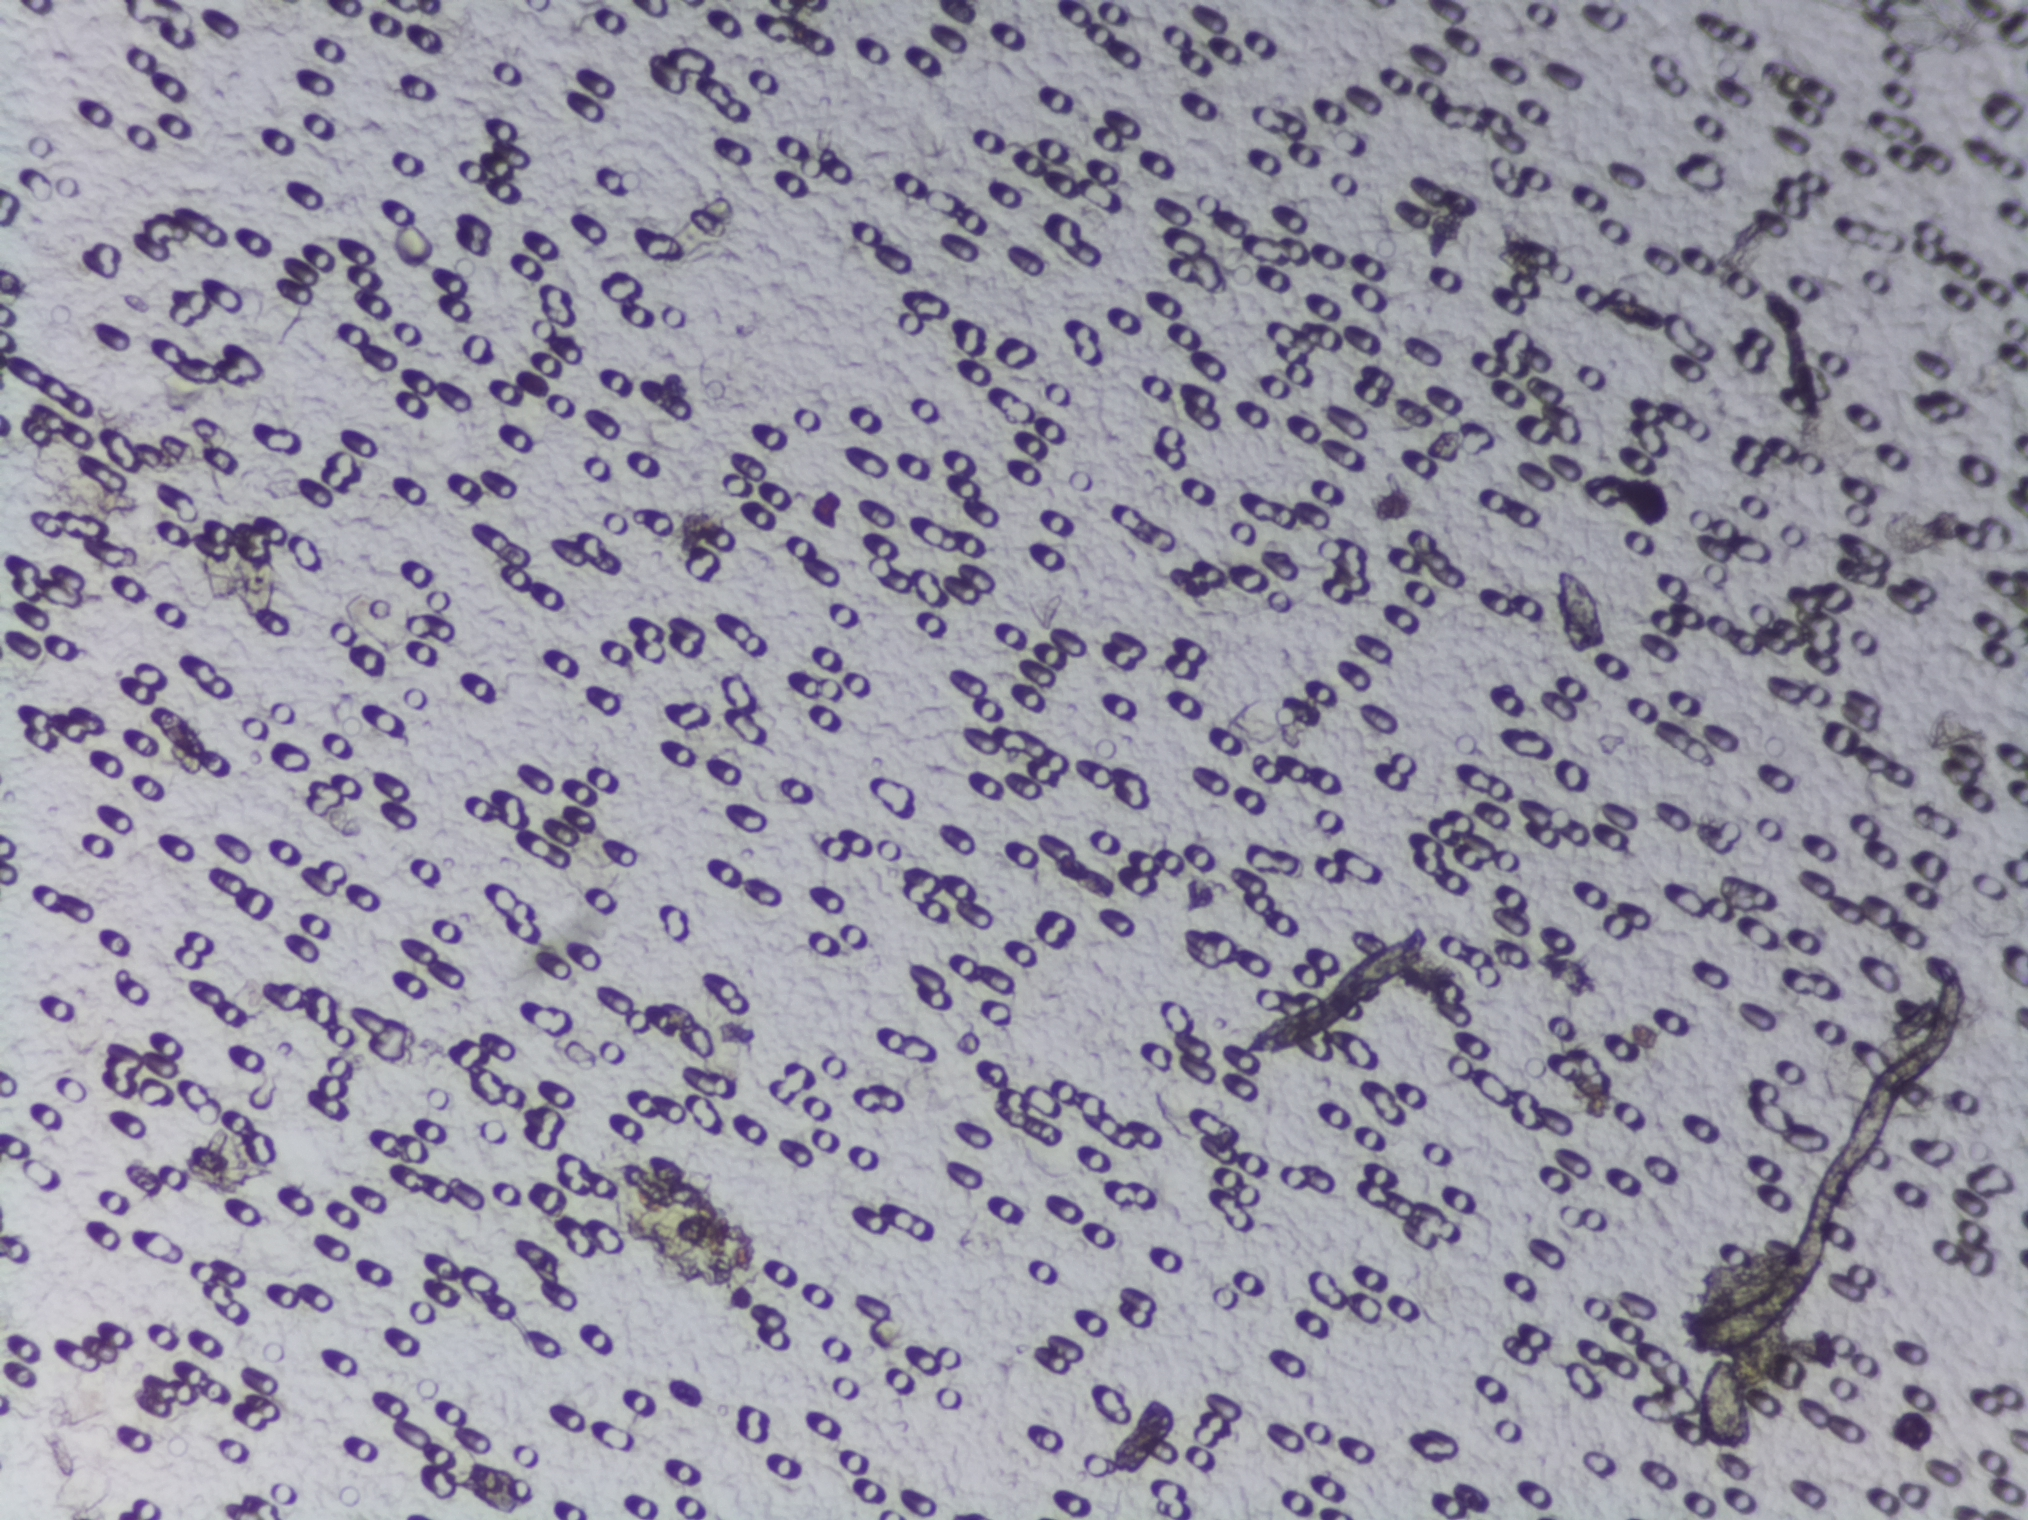
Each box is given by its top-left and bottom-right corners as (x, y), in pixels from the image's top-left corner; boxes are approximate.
Findings: one area outlined as Schistosoma eggs. Location: top-left (1693, 1356), bottom-right (1752, 1452). The marked pixels themselves, not the box around them, cover about 0.1% of the image. Eggs that touch can end up inside the same outlined area.
Photomicrograph of a urine filtration membrane, 4× objective. The field of view is about 1.5 mm × 1.1 mm.